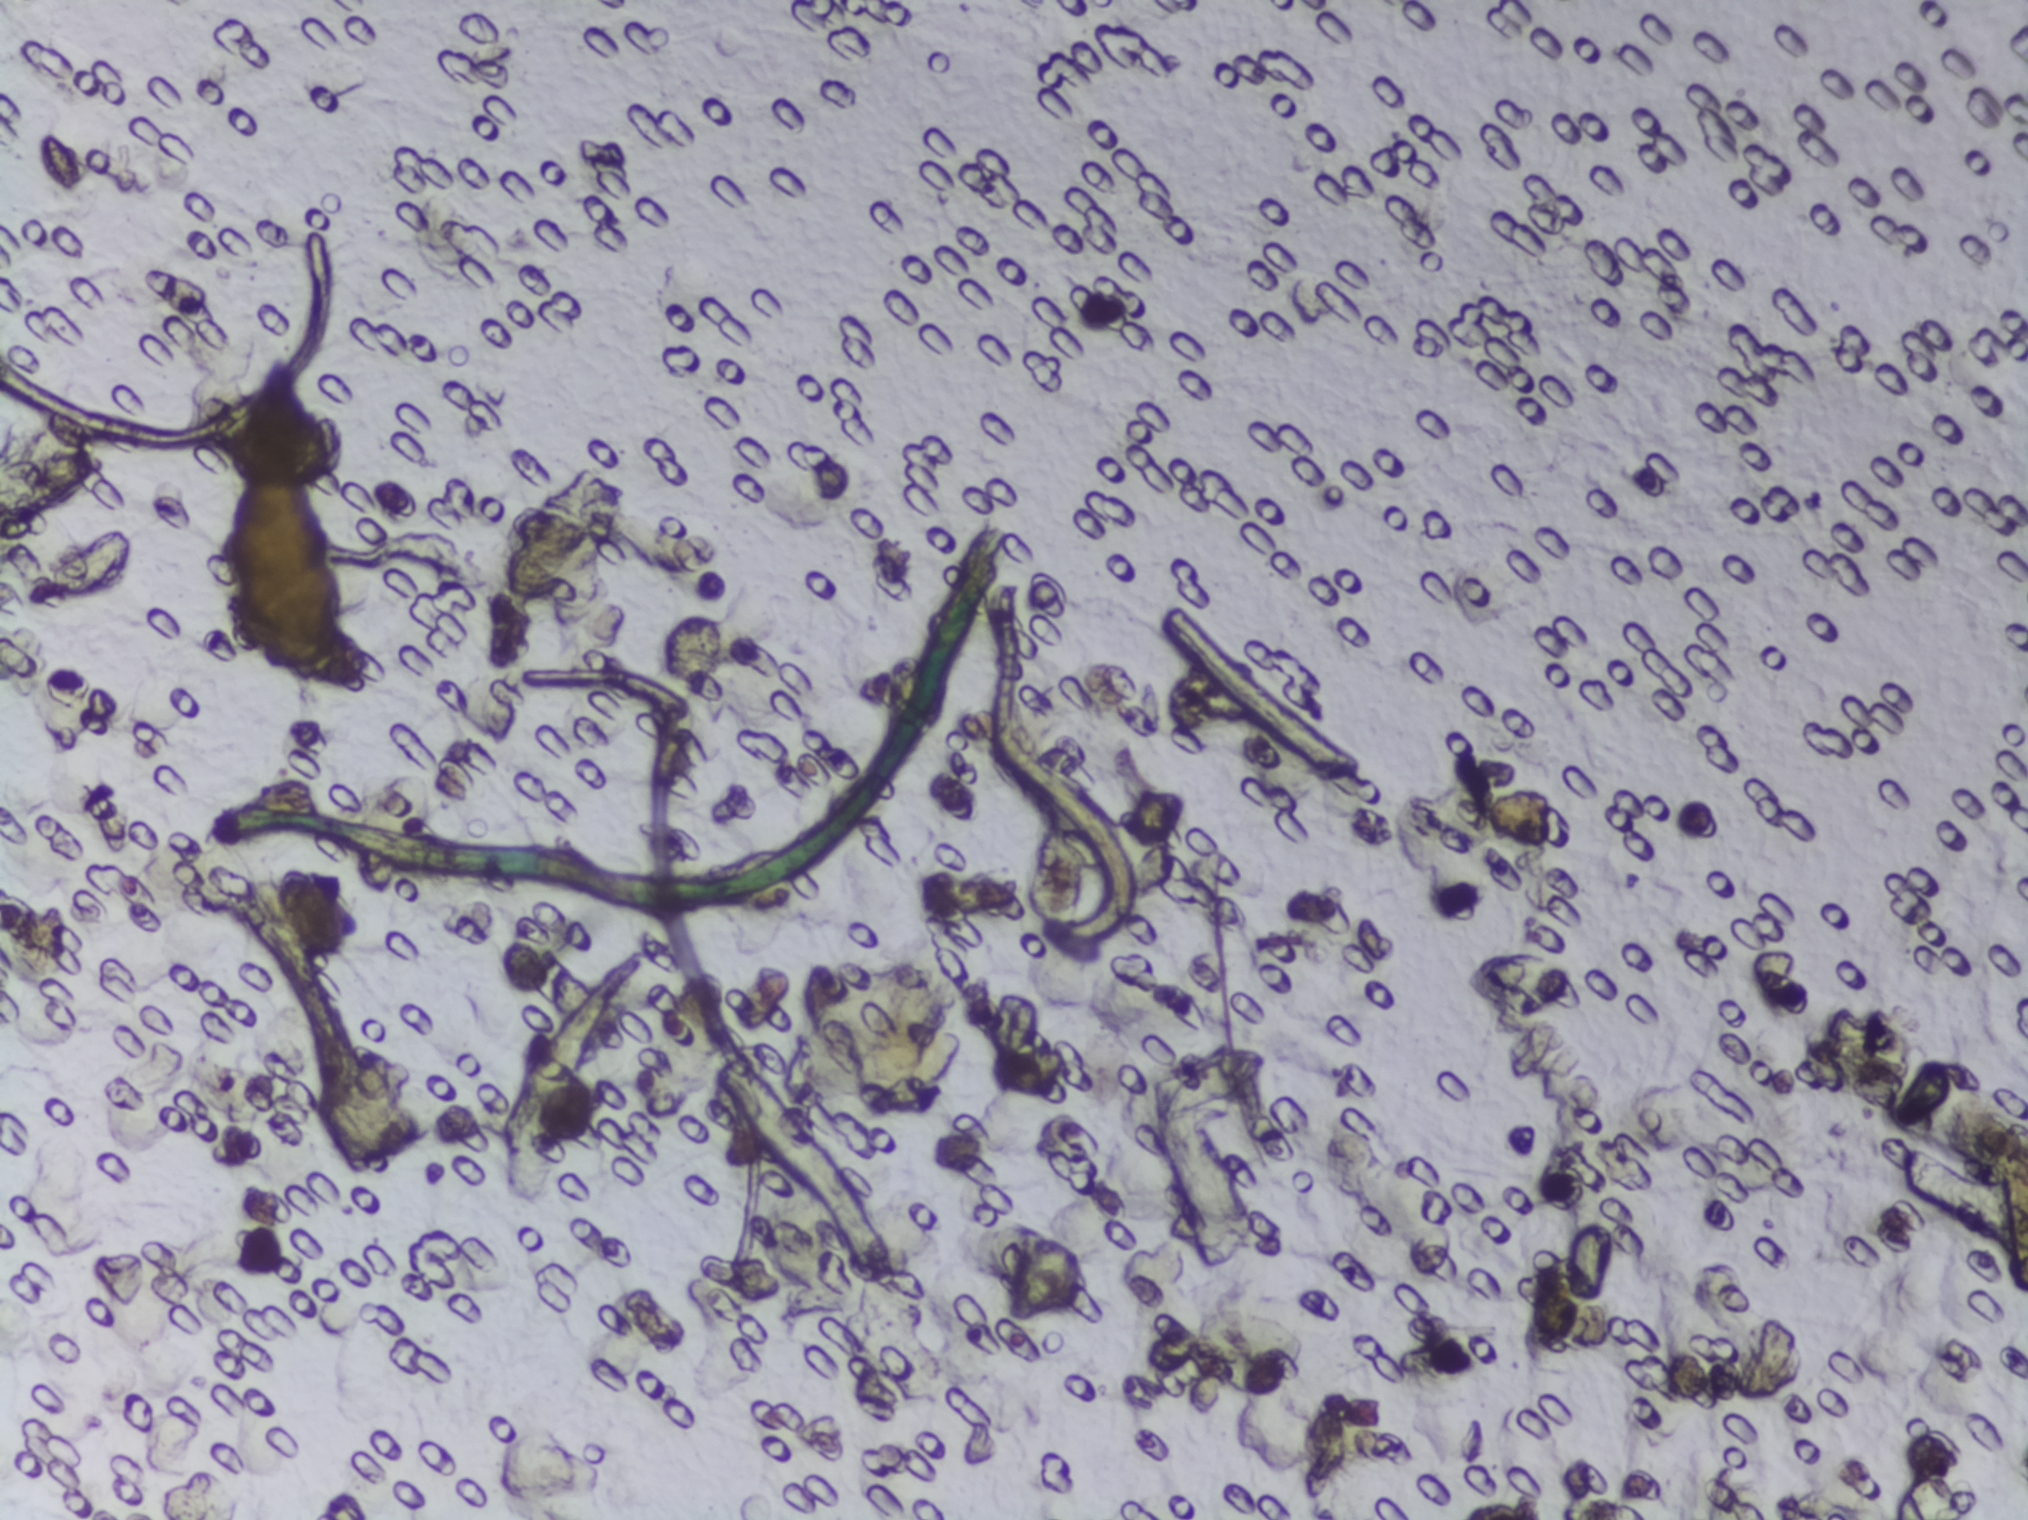
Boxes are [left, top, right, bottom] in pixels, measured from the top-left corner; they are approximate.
No Schistosoma egg is outlined in this image's expert annotation.
Photomicrograph of a urine filtration membrane, 4× objective.